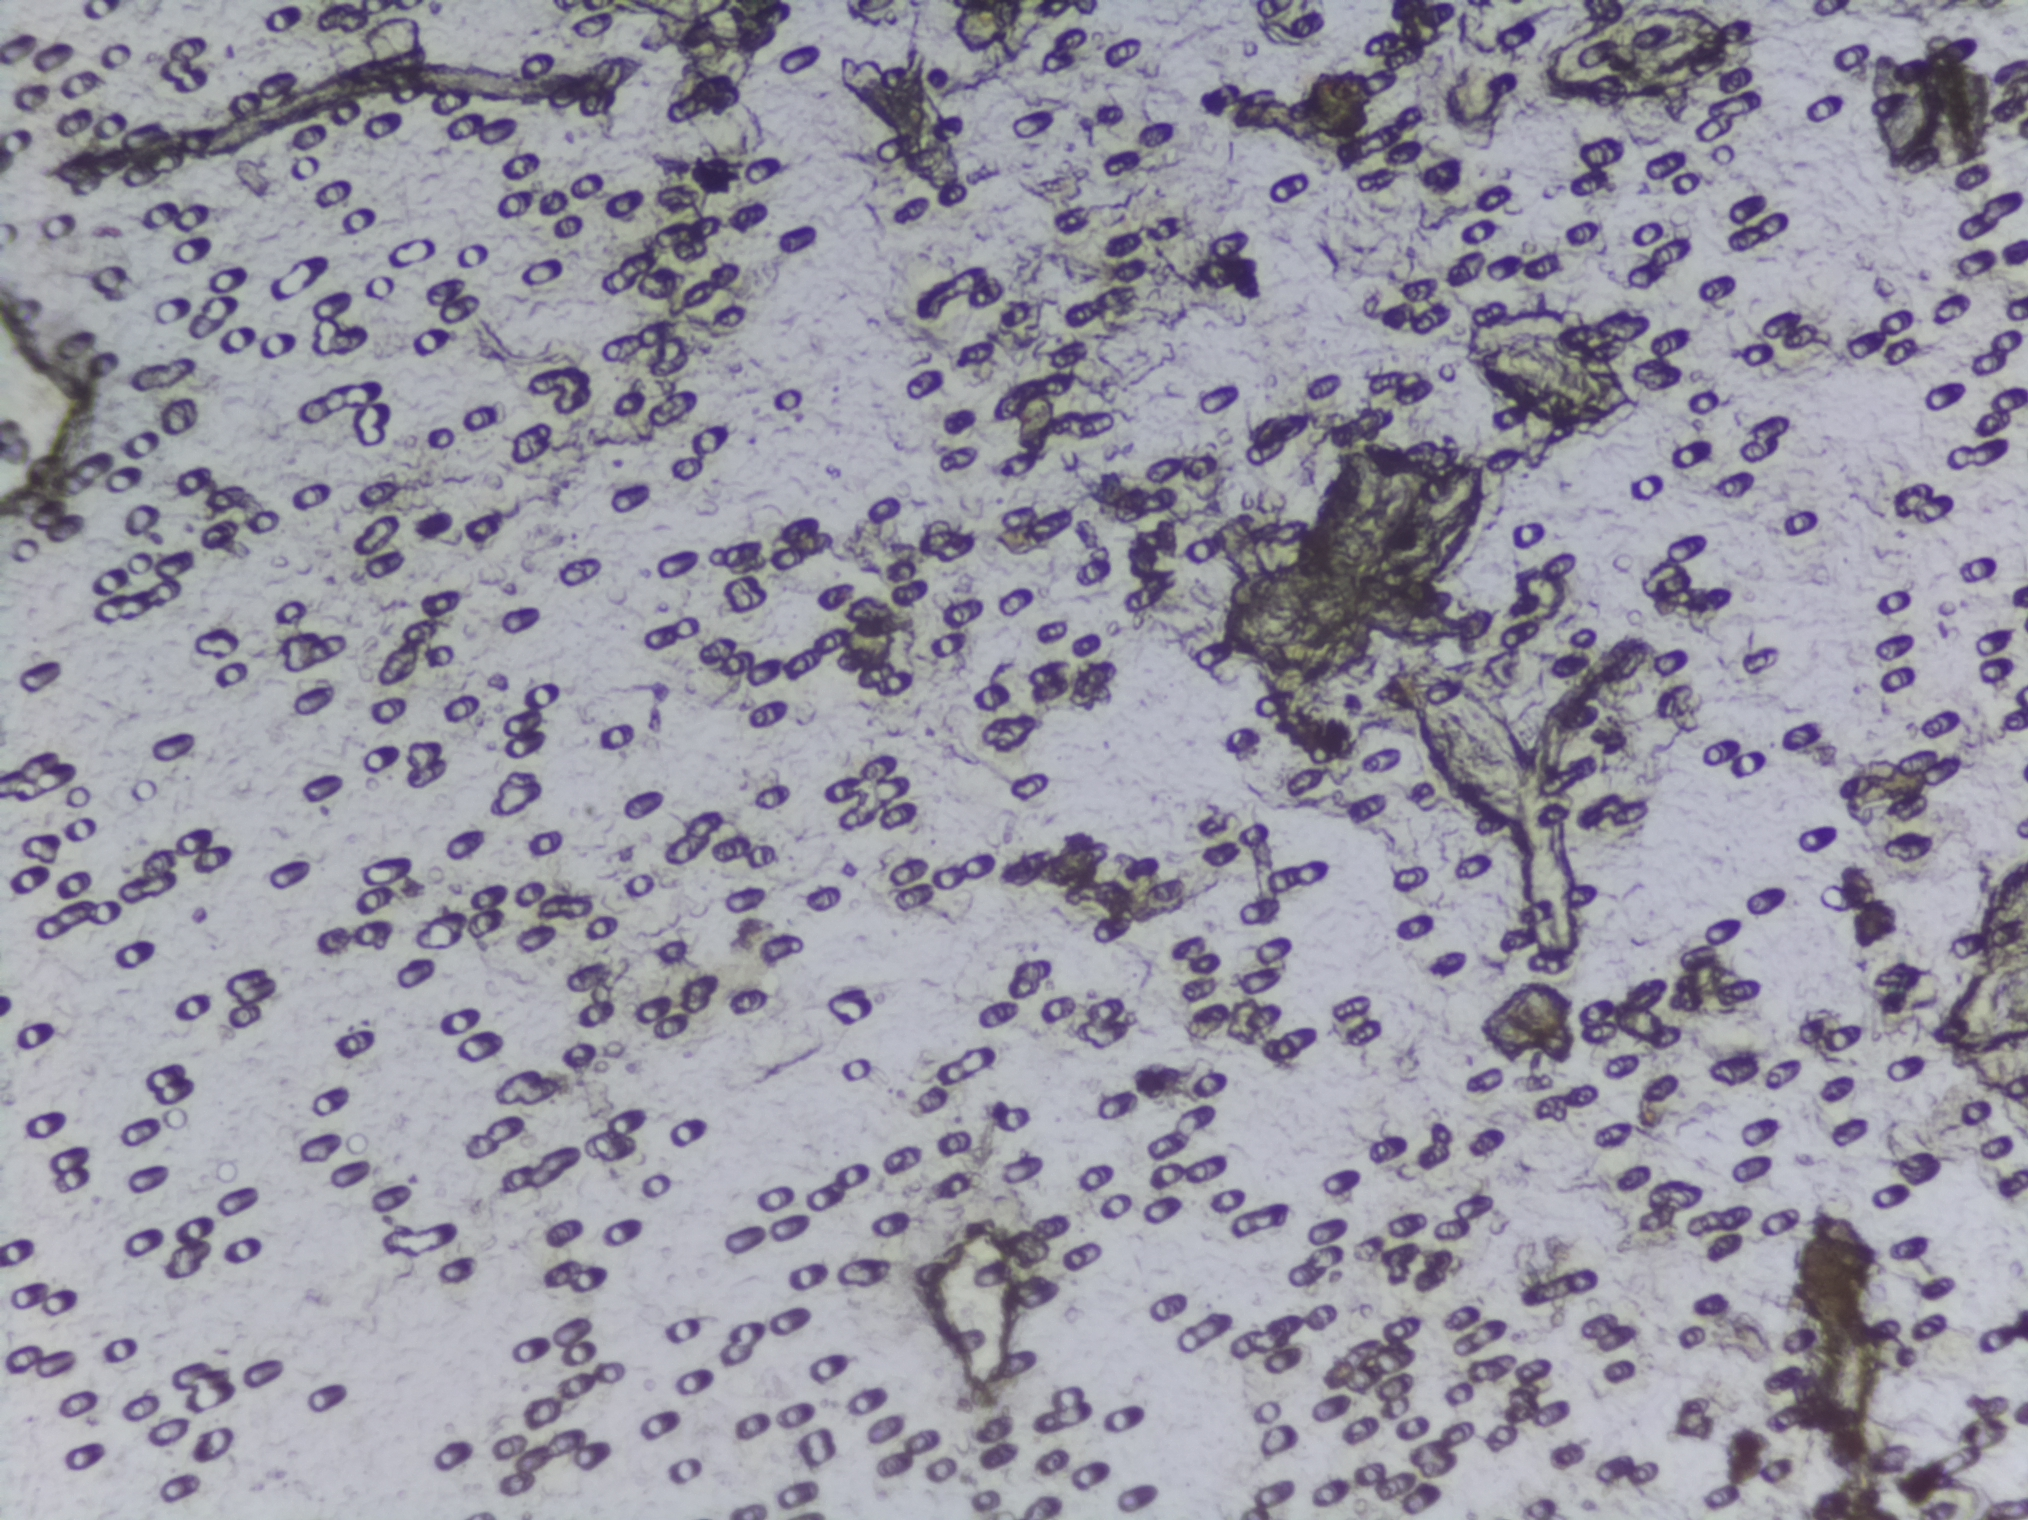
One field of view of a urine filter membrane, 4× objective, 2028 × 1520 pixels.
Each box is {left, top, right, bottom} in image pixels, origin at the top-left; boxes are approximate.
Schistosoma egg areas, outlined: {1354, 442, 1514, 618}; {1399, 666, 1556, 836}; {1446, 277, 1644, 447}; {1538, 0, 1767, 109} (reaching the top edge of the frame); {1920, 847, 2027, 1102} (reaching the right edge of the frame). A single outlined area may contain several eggs.